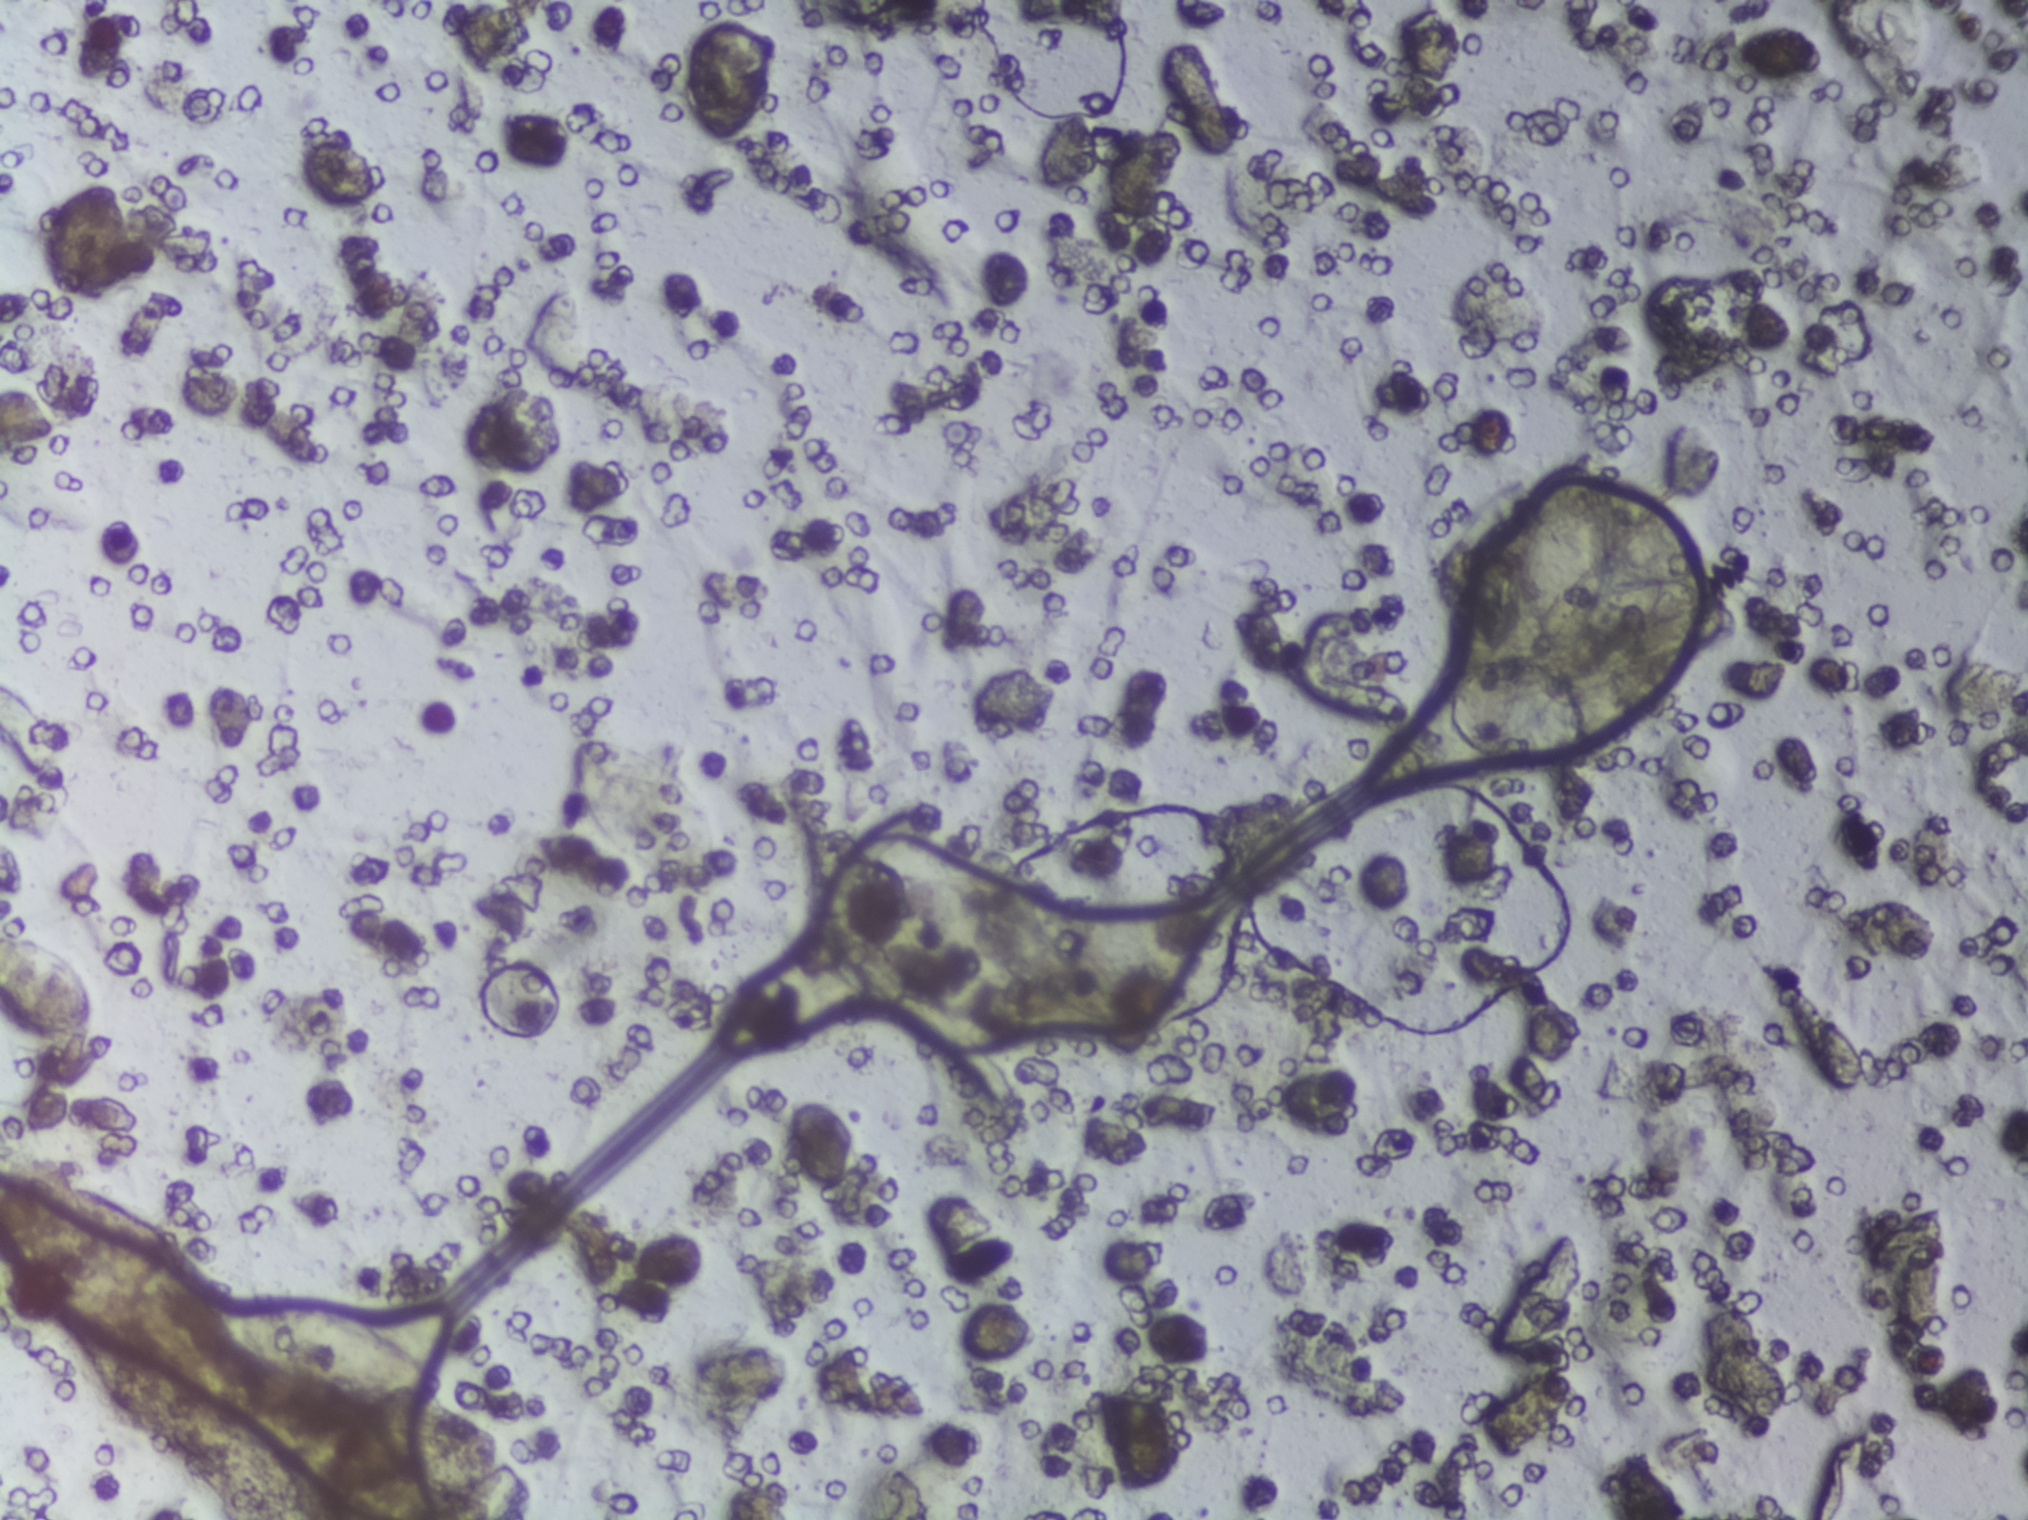
Urine filter membrane photographed through a 4× microscope objective.
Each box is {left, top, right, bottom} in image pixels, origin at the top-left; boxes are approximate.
Five areas of this image are outlined as Schistosoma eggs, from left to right: {0, 926, 95, 1047} (reaching the left edge of the frame); {225, 1294, 428, 1402}; {569, 733, 715, 890}; {1444, 475, 1533, 608}; {1534, 456, 1603, 655}. Marked pixels, not the boxes around them: about 1.9% of the image. An outlined area can hold more than one egg.